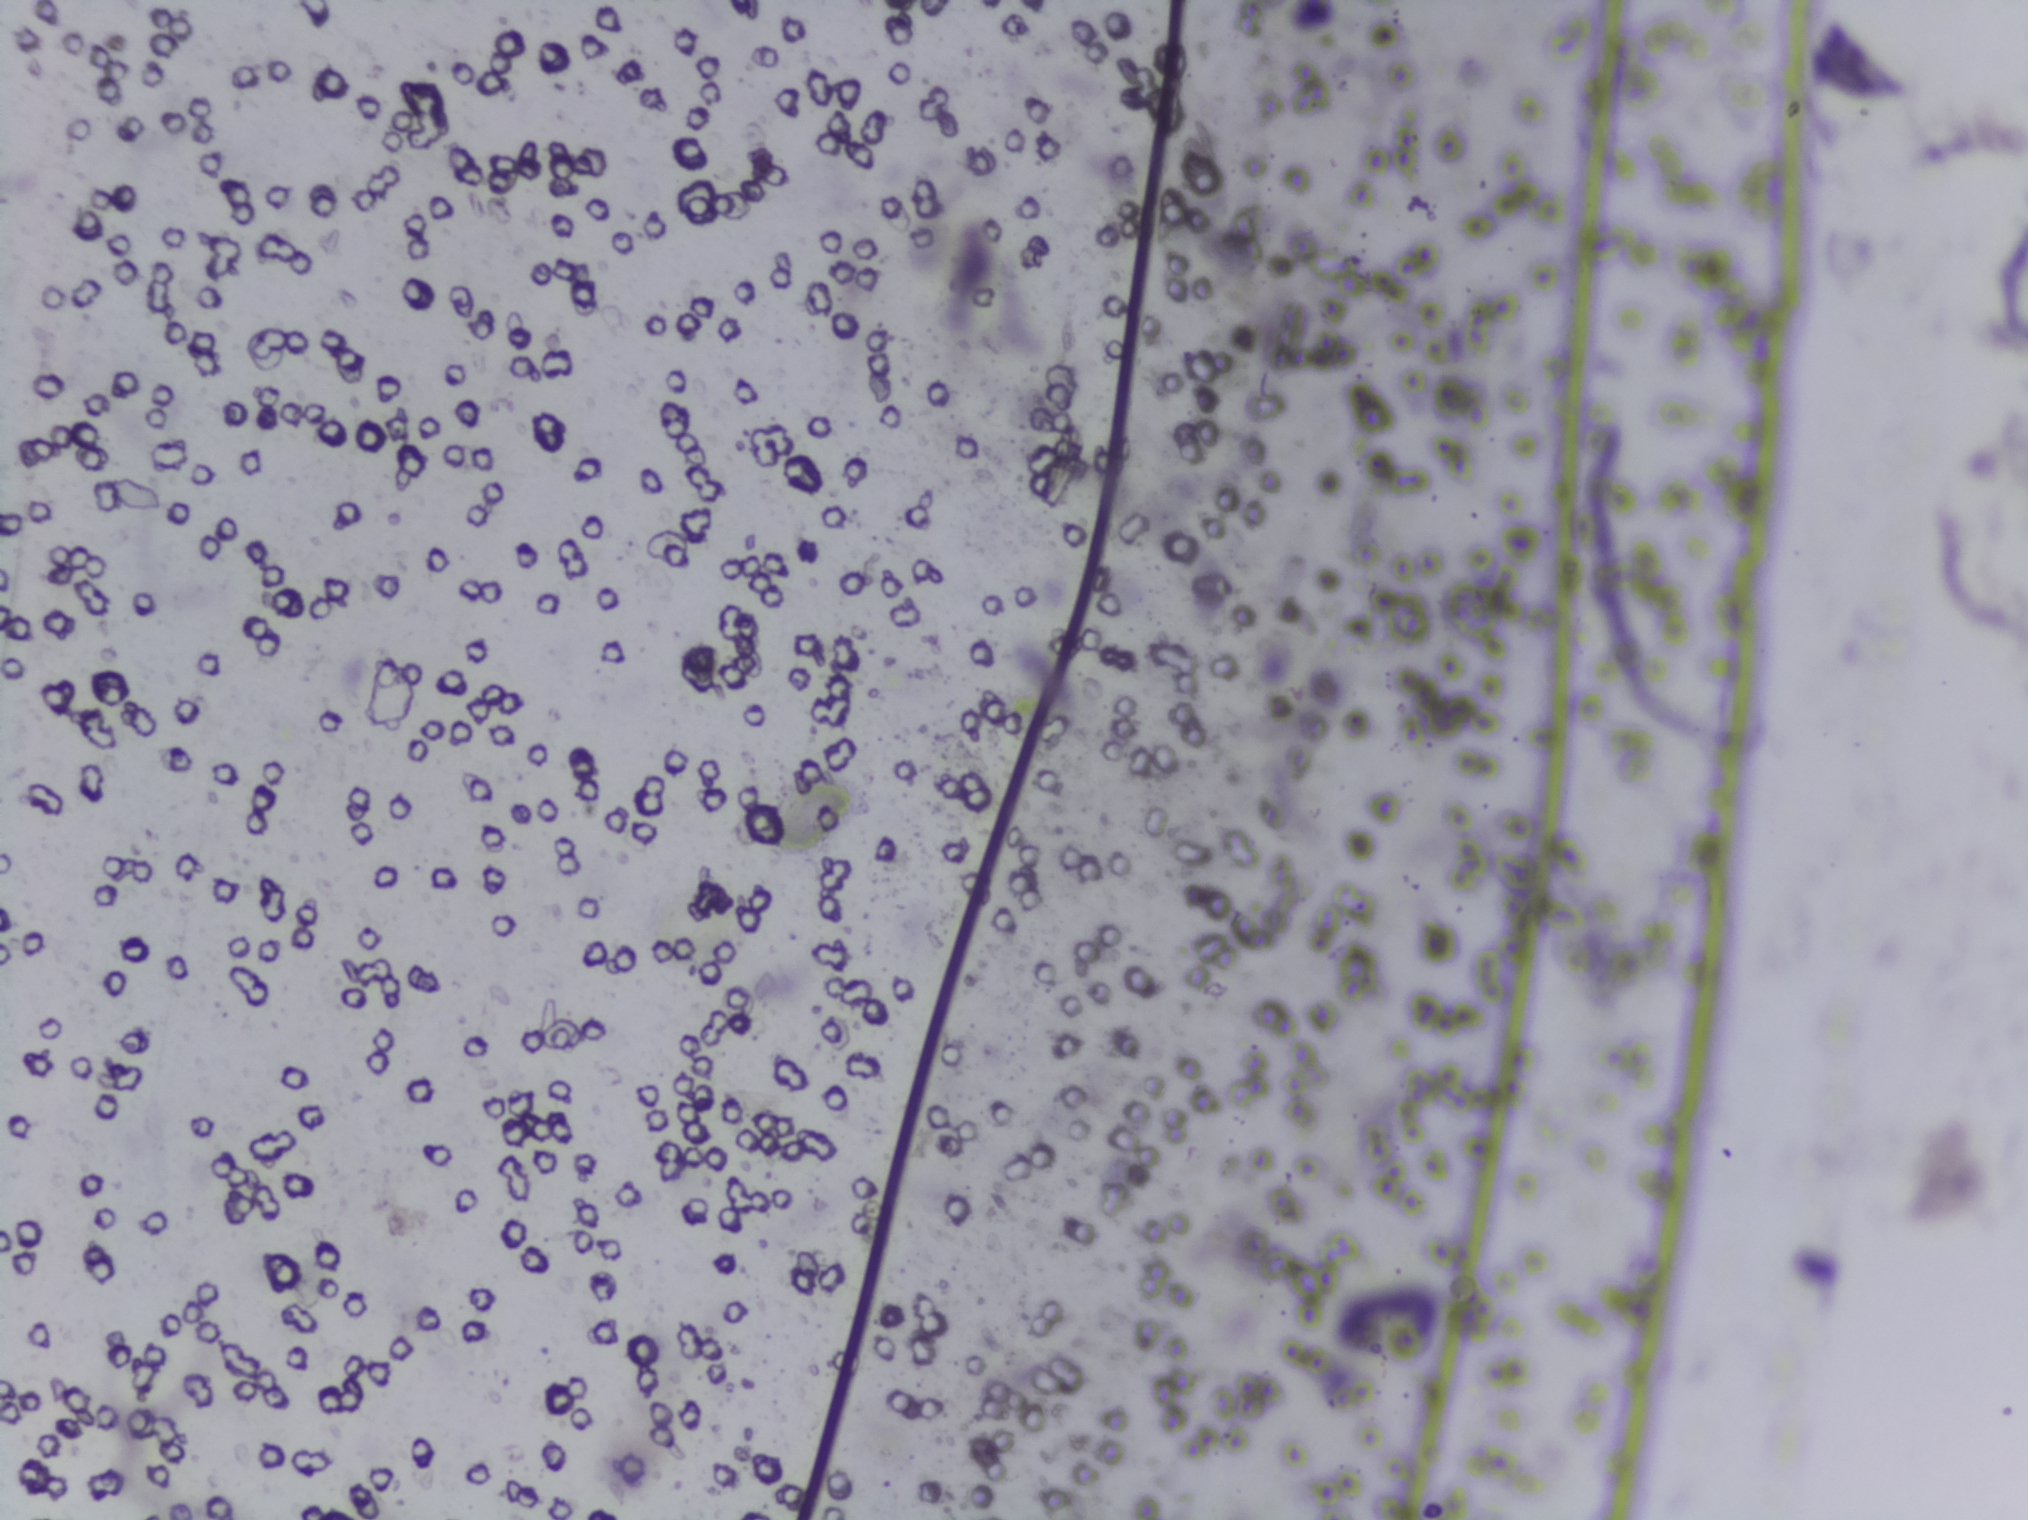
Photograph from an automated digital microscope: urine filter membrane, 4× objective. The image covers about 1.5 × 1.1 mm of the membrane.
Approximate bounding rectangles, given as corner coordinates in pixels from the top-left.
The expert annotation outlines no Schistosoma egg in this image.